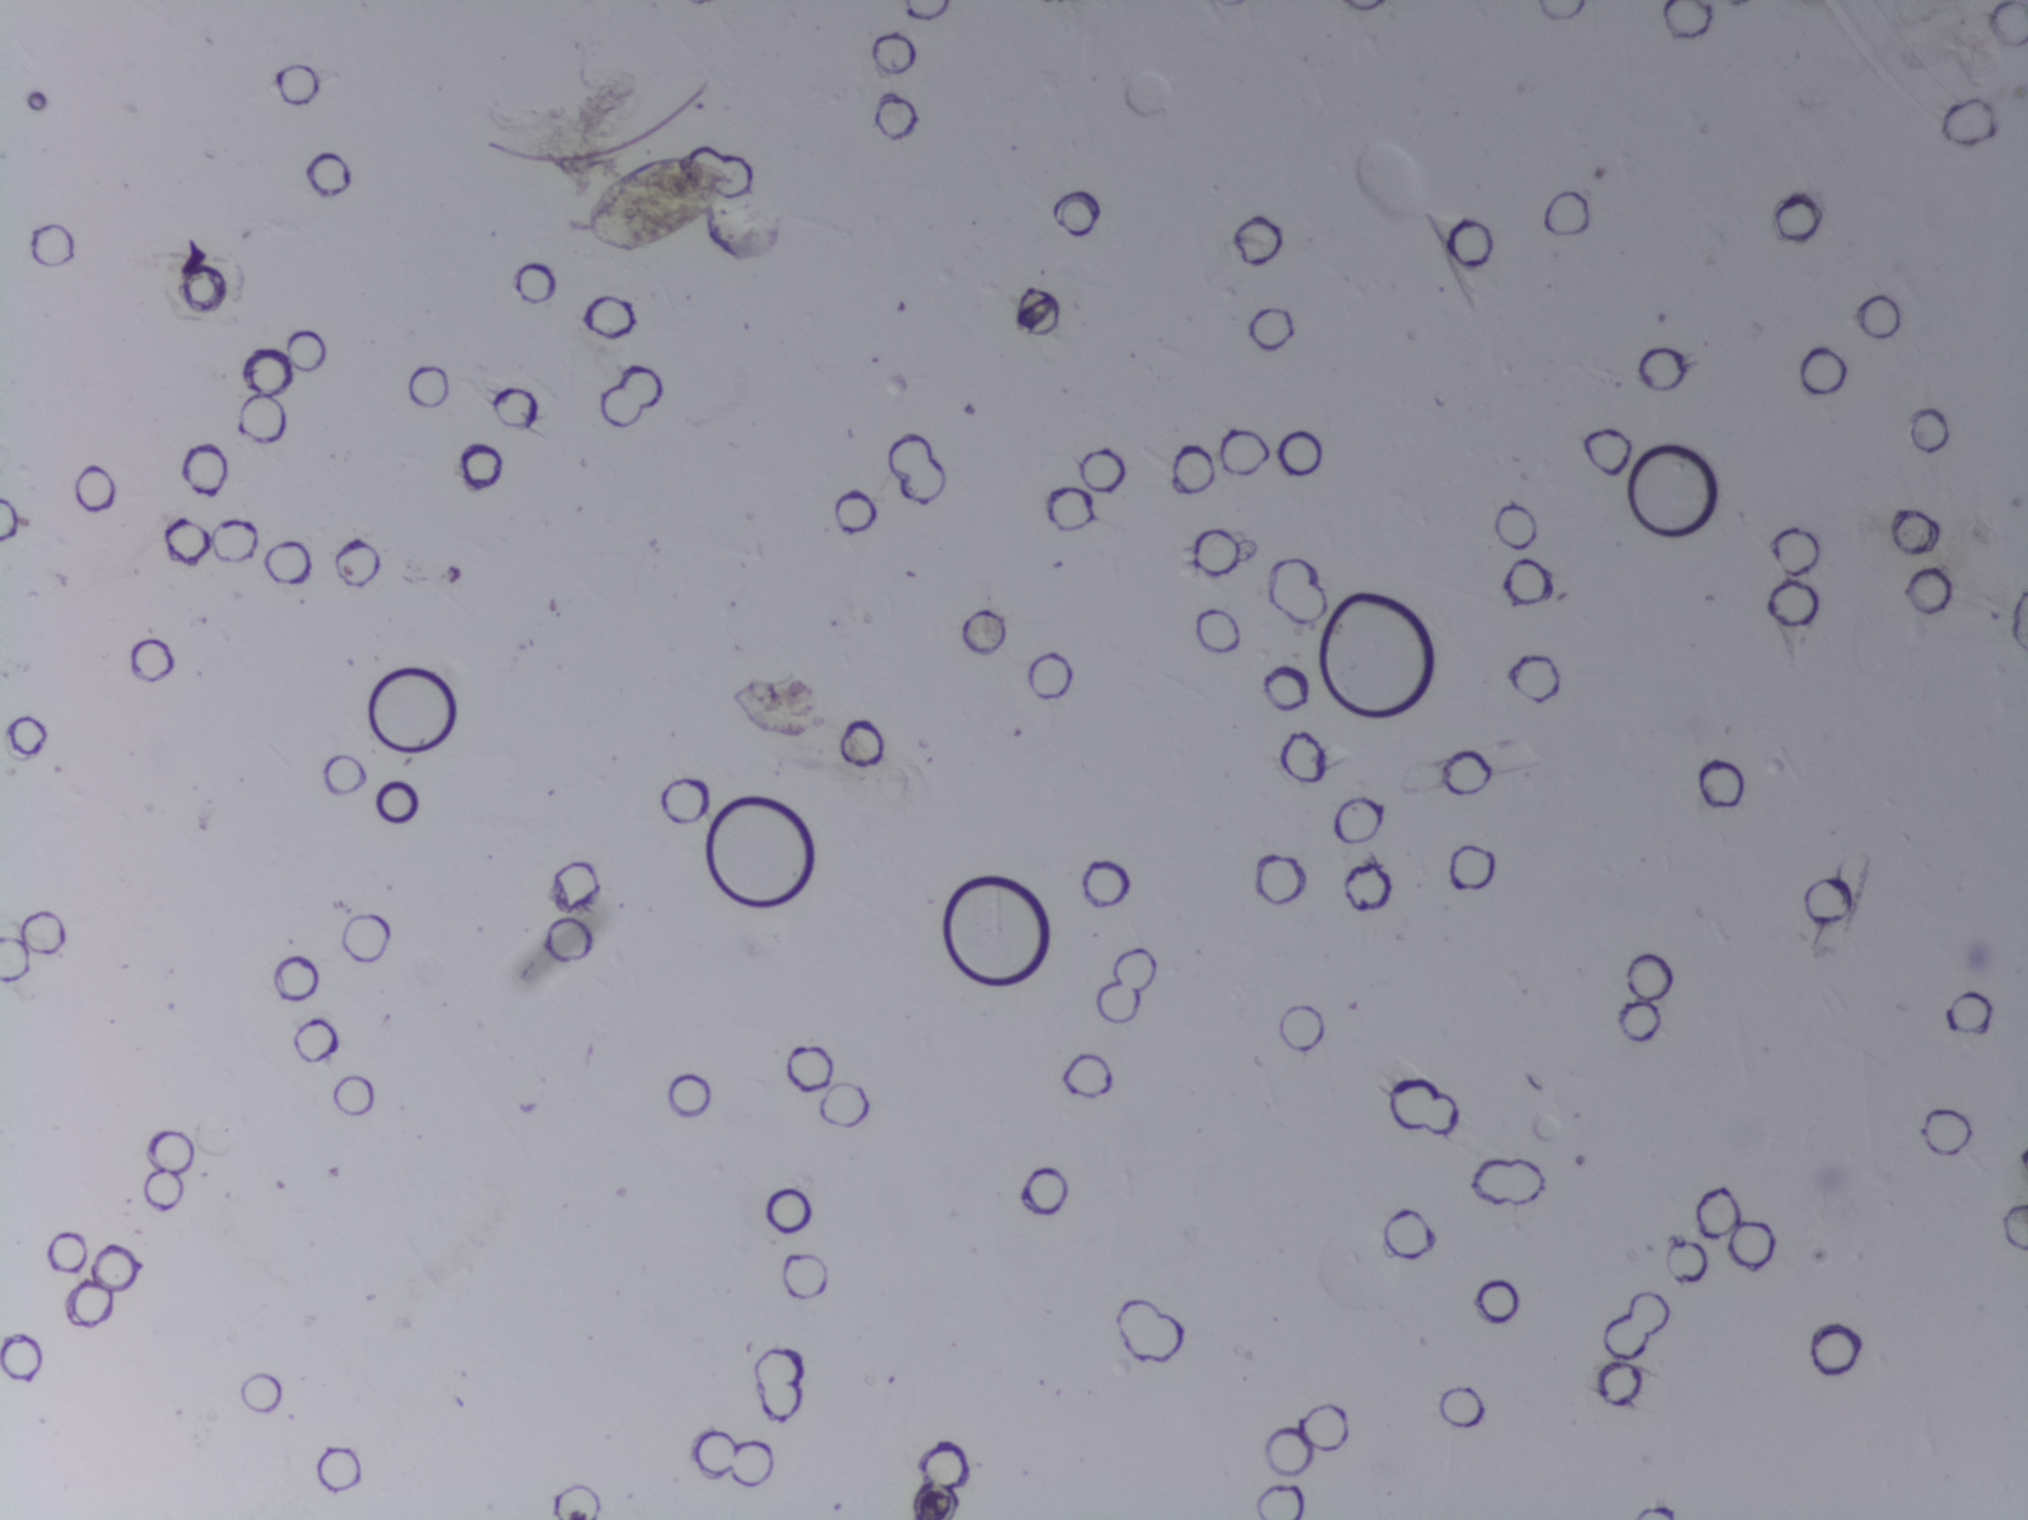
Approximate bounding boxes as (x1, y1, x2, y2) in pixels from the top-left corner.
Schistosoma egg areas, outlined: (582, 155, 731, 254). Eggs that touch can end up inside the same outlined area. Any one outlined egg may, rarely, be S. mansoni rather than S. haematobium.
One field of view of a urine filter membrane, 4× objective, 2028 × 1520 pixels.